Urine filter membrane photographed through a 4× microscope objective.
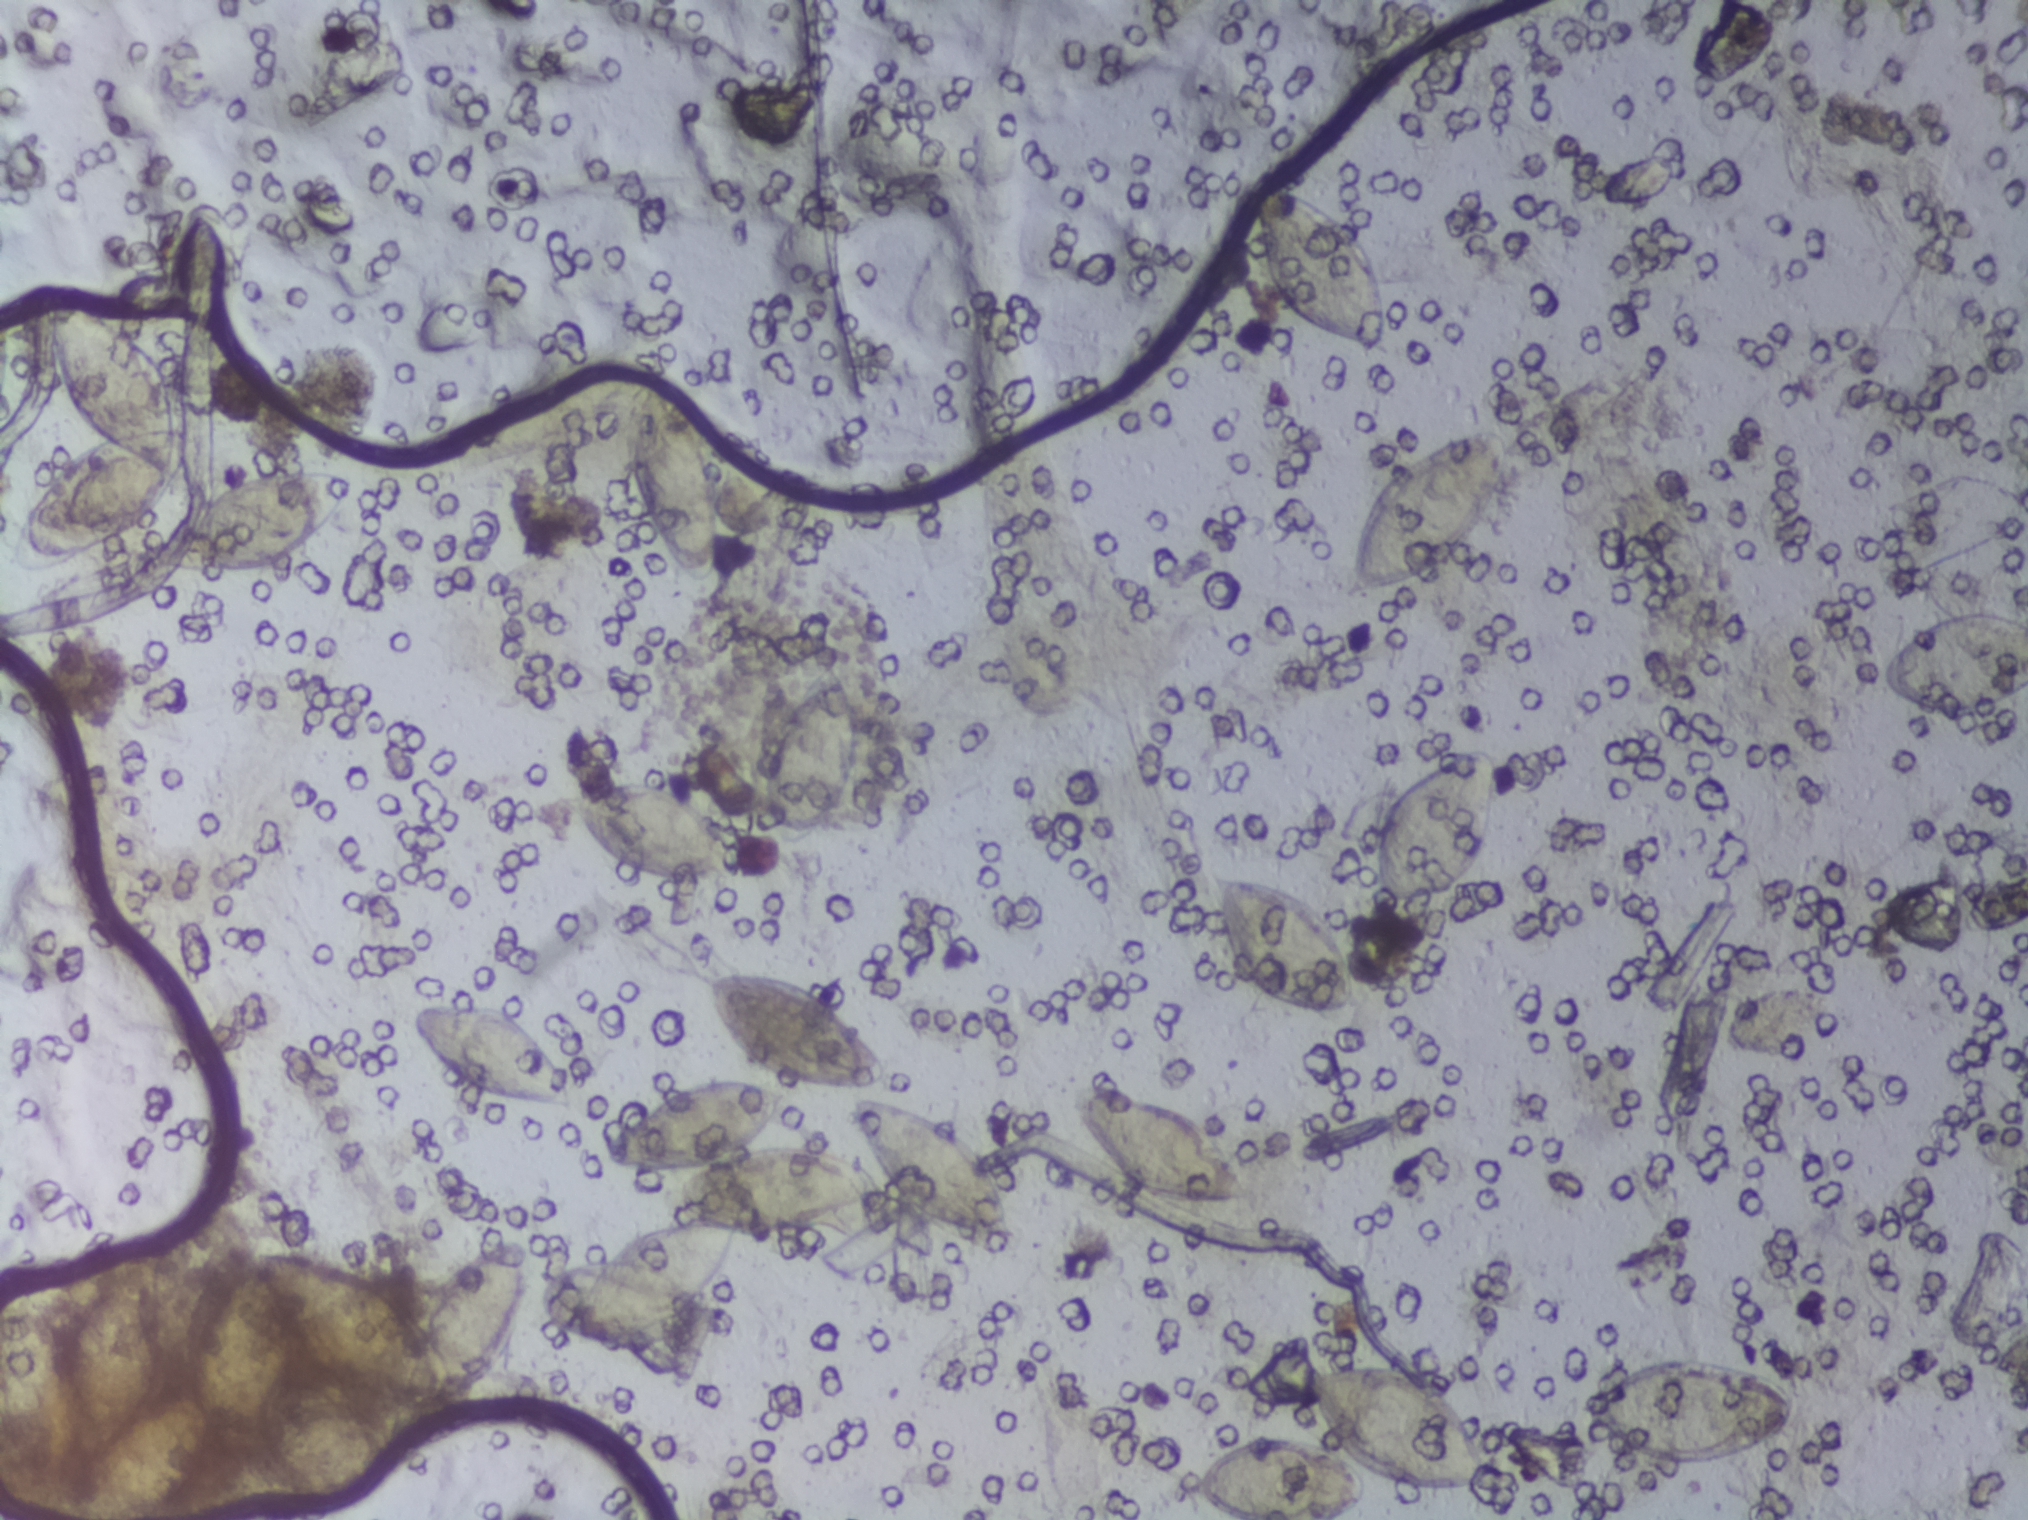
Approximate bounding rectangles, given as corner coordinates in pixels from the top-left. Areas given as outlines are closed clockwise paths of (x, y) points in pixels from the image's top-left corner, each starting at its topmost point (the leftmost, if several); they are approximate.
17 areas of this image are outlined as Schistosoma eggs, from left to right: outline (212, 1202), (233, 1206), (246, 1227), (257, 1220), (285, 1222), (298, 1248), (375, 1276), (414, 1315), (417, 1302), (462, 1261), (517, 1237), (527, 1249), (527, 1287), (513, 1315), (511, 1339), (485, 1380), (458, 1394), (457, 1409), (439, 1419), (413, 1419), (346, 1390), (383, 1430), (391, 1459), (381, 1483), (341, 1513), (304, 1515), (259, 1451), (245, 1457), (216, 1436), (205, 1463), (155, 1519), (62, 1519), (78, 1458), (64, 1400), (55, 1505), (42, 1515), (23, 1510), (0, 1469), (0, 1323), (10, 1278), (41, 1310), (61, 1348), (72, 1317), (118, 1262), (125, 1262), (141, 1291), (169, 1235) (eggs clustered together; reaching the left and bottom edges of the frame); box (x1=13, y1=288, x2=199, y2=571); box (x1=151, y1=467, x2=350, y2=576); box (x1=415, y1=999, x2=579, y2=1113); outline (706, 970), (789, 974), (851, 1014), (881, 1050), (889, 1077), (877, 1087), (785, 1085), (786, 1104), (759, 1142), (792, 1141), (855, 1157), (878, 1172), (886, 1199), (872, 1217), (851, 1227), (733, 1235), (707, 1292), (712, 1310), (682, 1337), (642, 1347), (573, 1345), (540, 1312), (538, 1286), (544, 1278), (565, 1263), (594, 1262), (610, 1241), (628, 1232), (689, 1218), (670, 1209), (668, 1196), (694, 1169), (621, 1172), (604, 1166), (600, 1140), (607, 1130), (687, 1081), (743, 1076), (778, 1083), (748, 1067), (713, 1029), (695, 989) (eggs clustered together); box (x1=571, y1=775, x2=738, y2=884); box (x1=623, y1=380, x2=728, y2=588); box (x1=762, y1=660, x2=859, y2=841); box (x1=847, y1=1096, x2=1019, y2=1247); box (x1=1068, y1=1083, x2=1255, y2=1202); box (x1=1184, y1=1360, x2=1491, y2=1519) (reaching the bottom edge of the frame); box (x1=1211, y1=872, x2=1355, y2=1016); box (x1=1255, y1=187, x2=1396, y2=361); box (x1=1340, y1=429, x2=1507, y2=602); box (x1=1373, y1=742, x2=1493, y2=909); box (x1=1570, y1=1356, x2=1798, y2=1467); box (x1=1875, y1=613, x2=2027, y2=715) (reaching the right edge of the frame). Eggs that touch can end up inside the same outlined area.